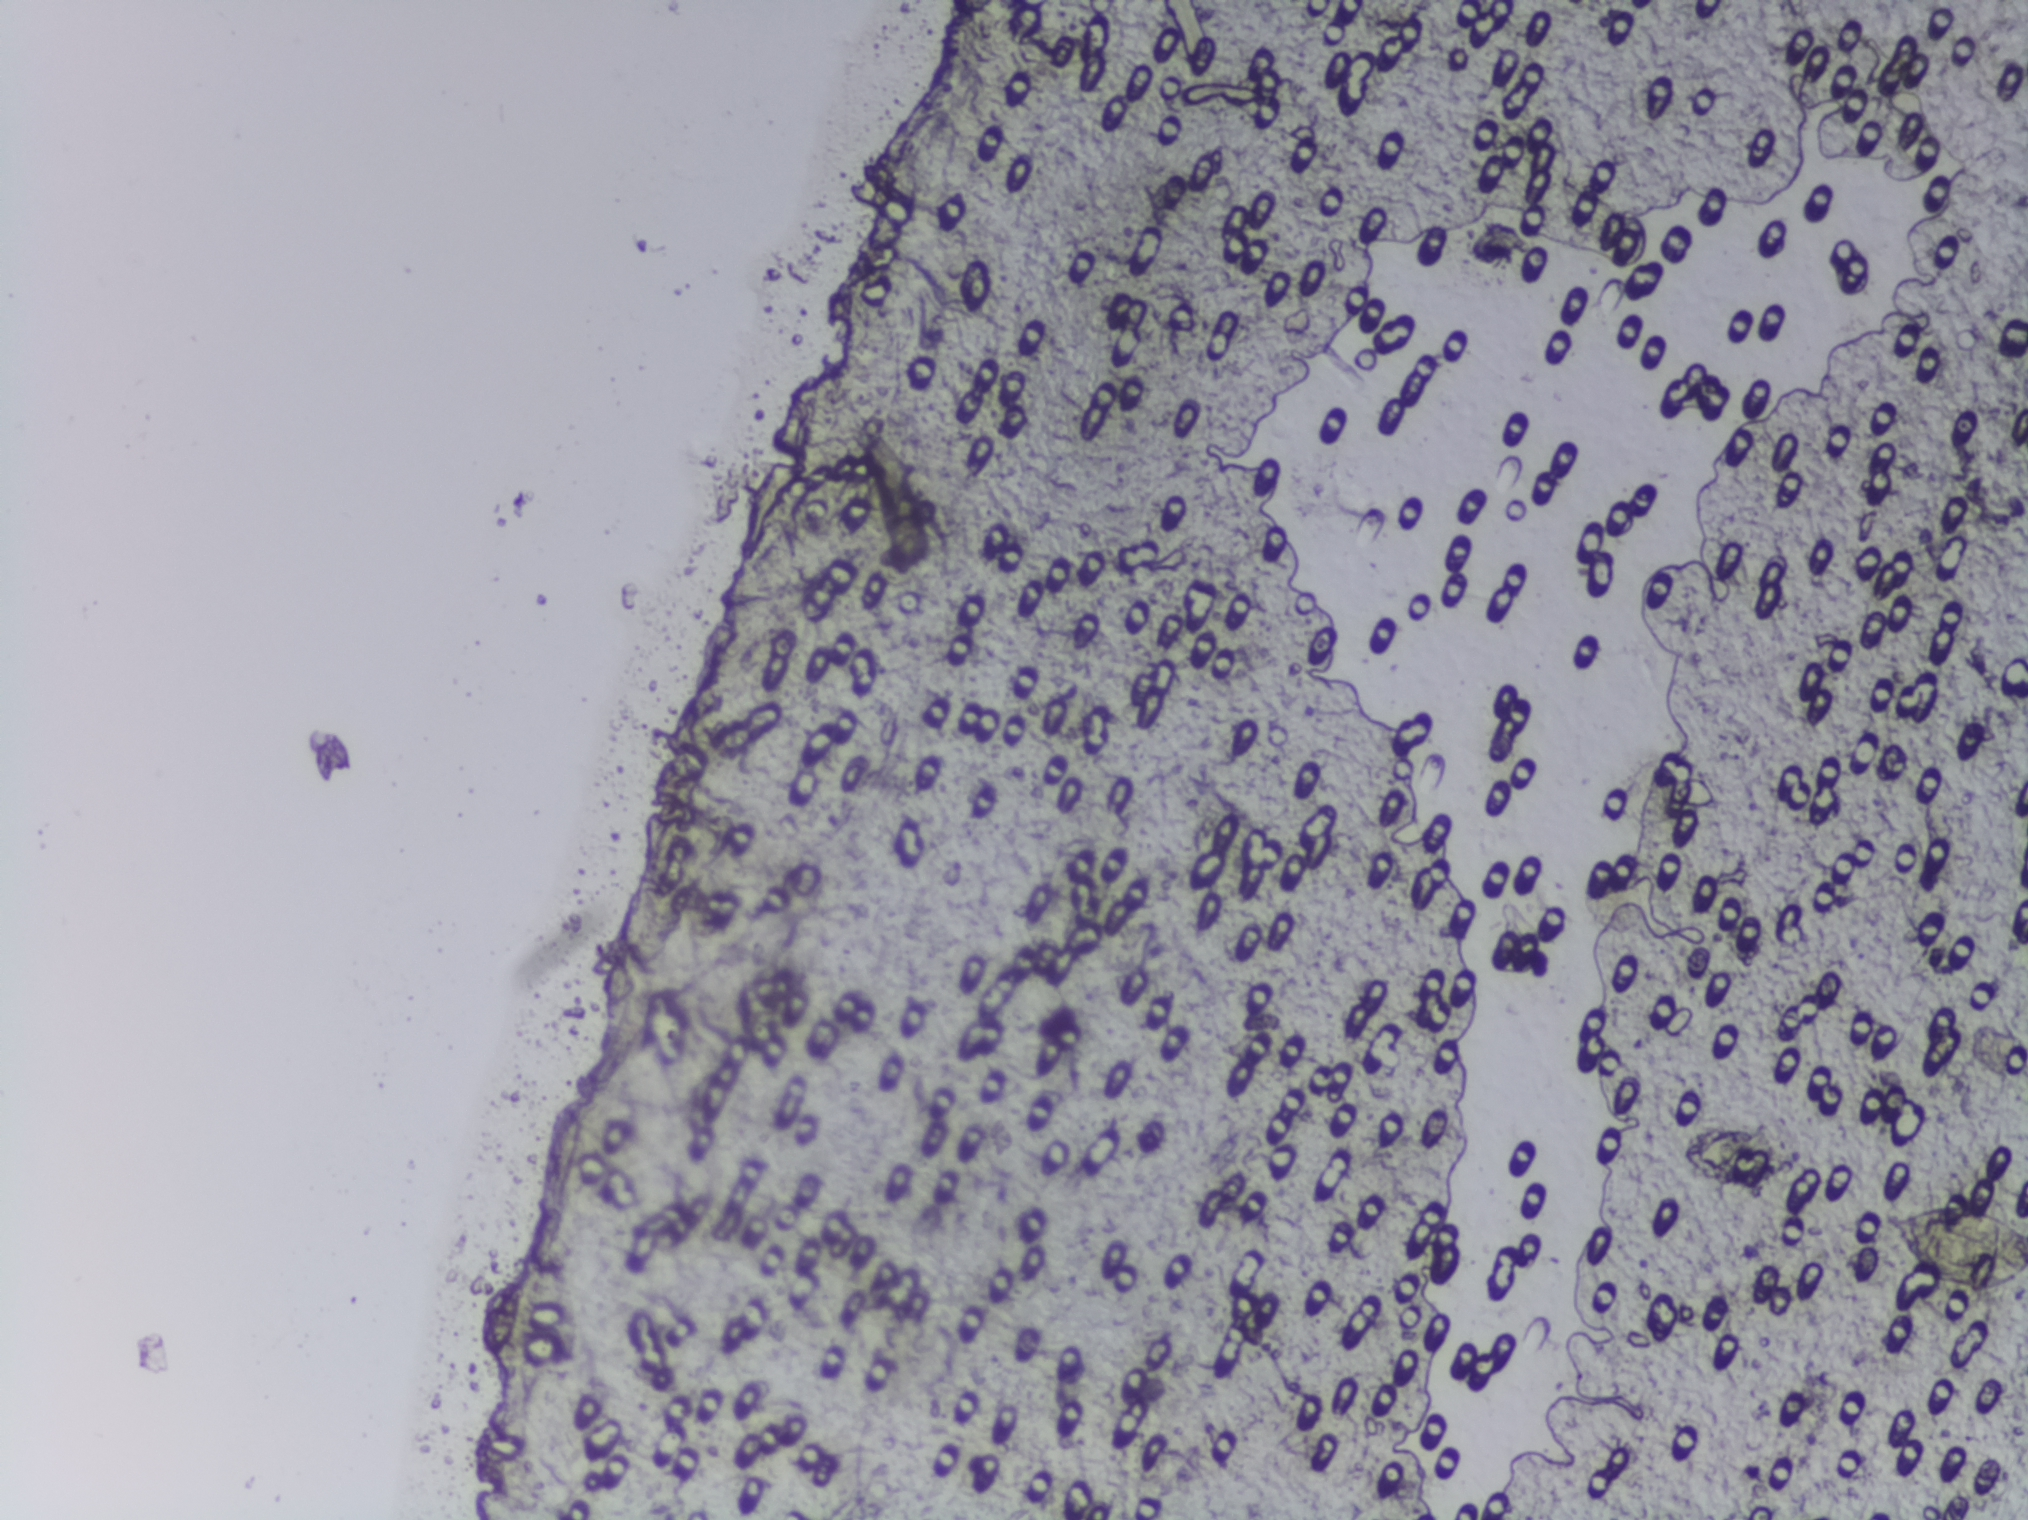
Urine filter membrane photographed through a 4× microscope objective. The field of view is about 1.5 mm × 1.1 mm.
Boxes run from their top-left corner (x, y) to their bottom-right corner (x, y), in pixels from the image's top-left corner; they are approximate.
Schistosoma eggs are outlined in the expert annotation at (1879, 1190) to (2027, 1291) (reaching the right edge of the frame). Marked pixels, not the box around them: about 0.3% of the image. A single outlined area may contain several eggs.